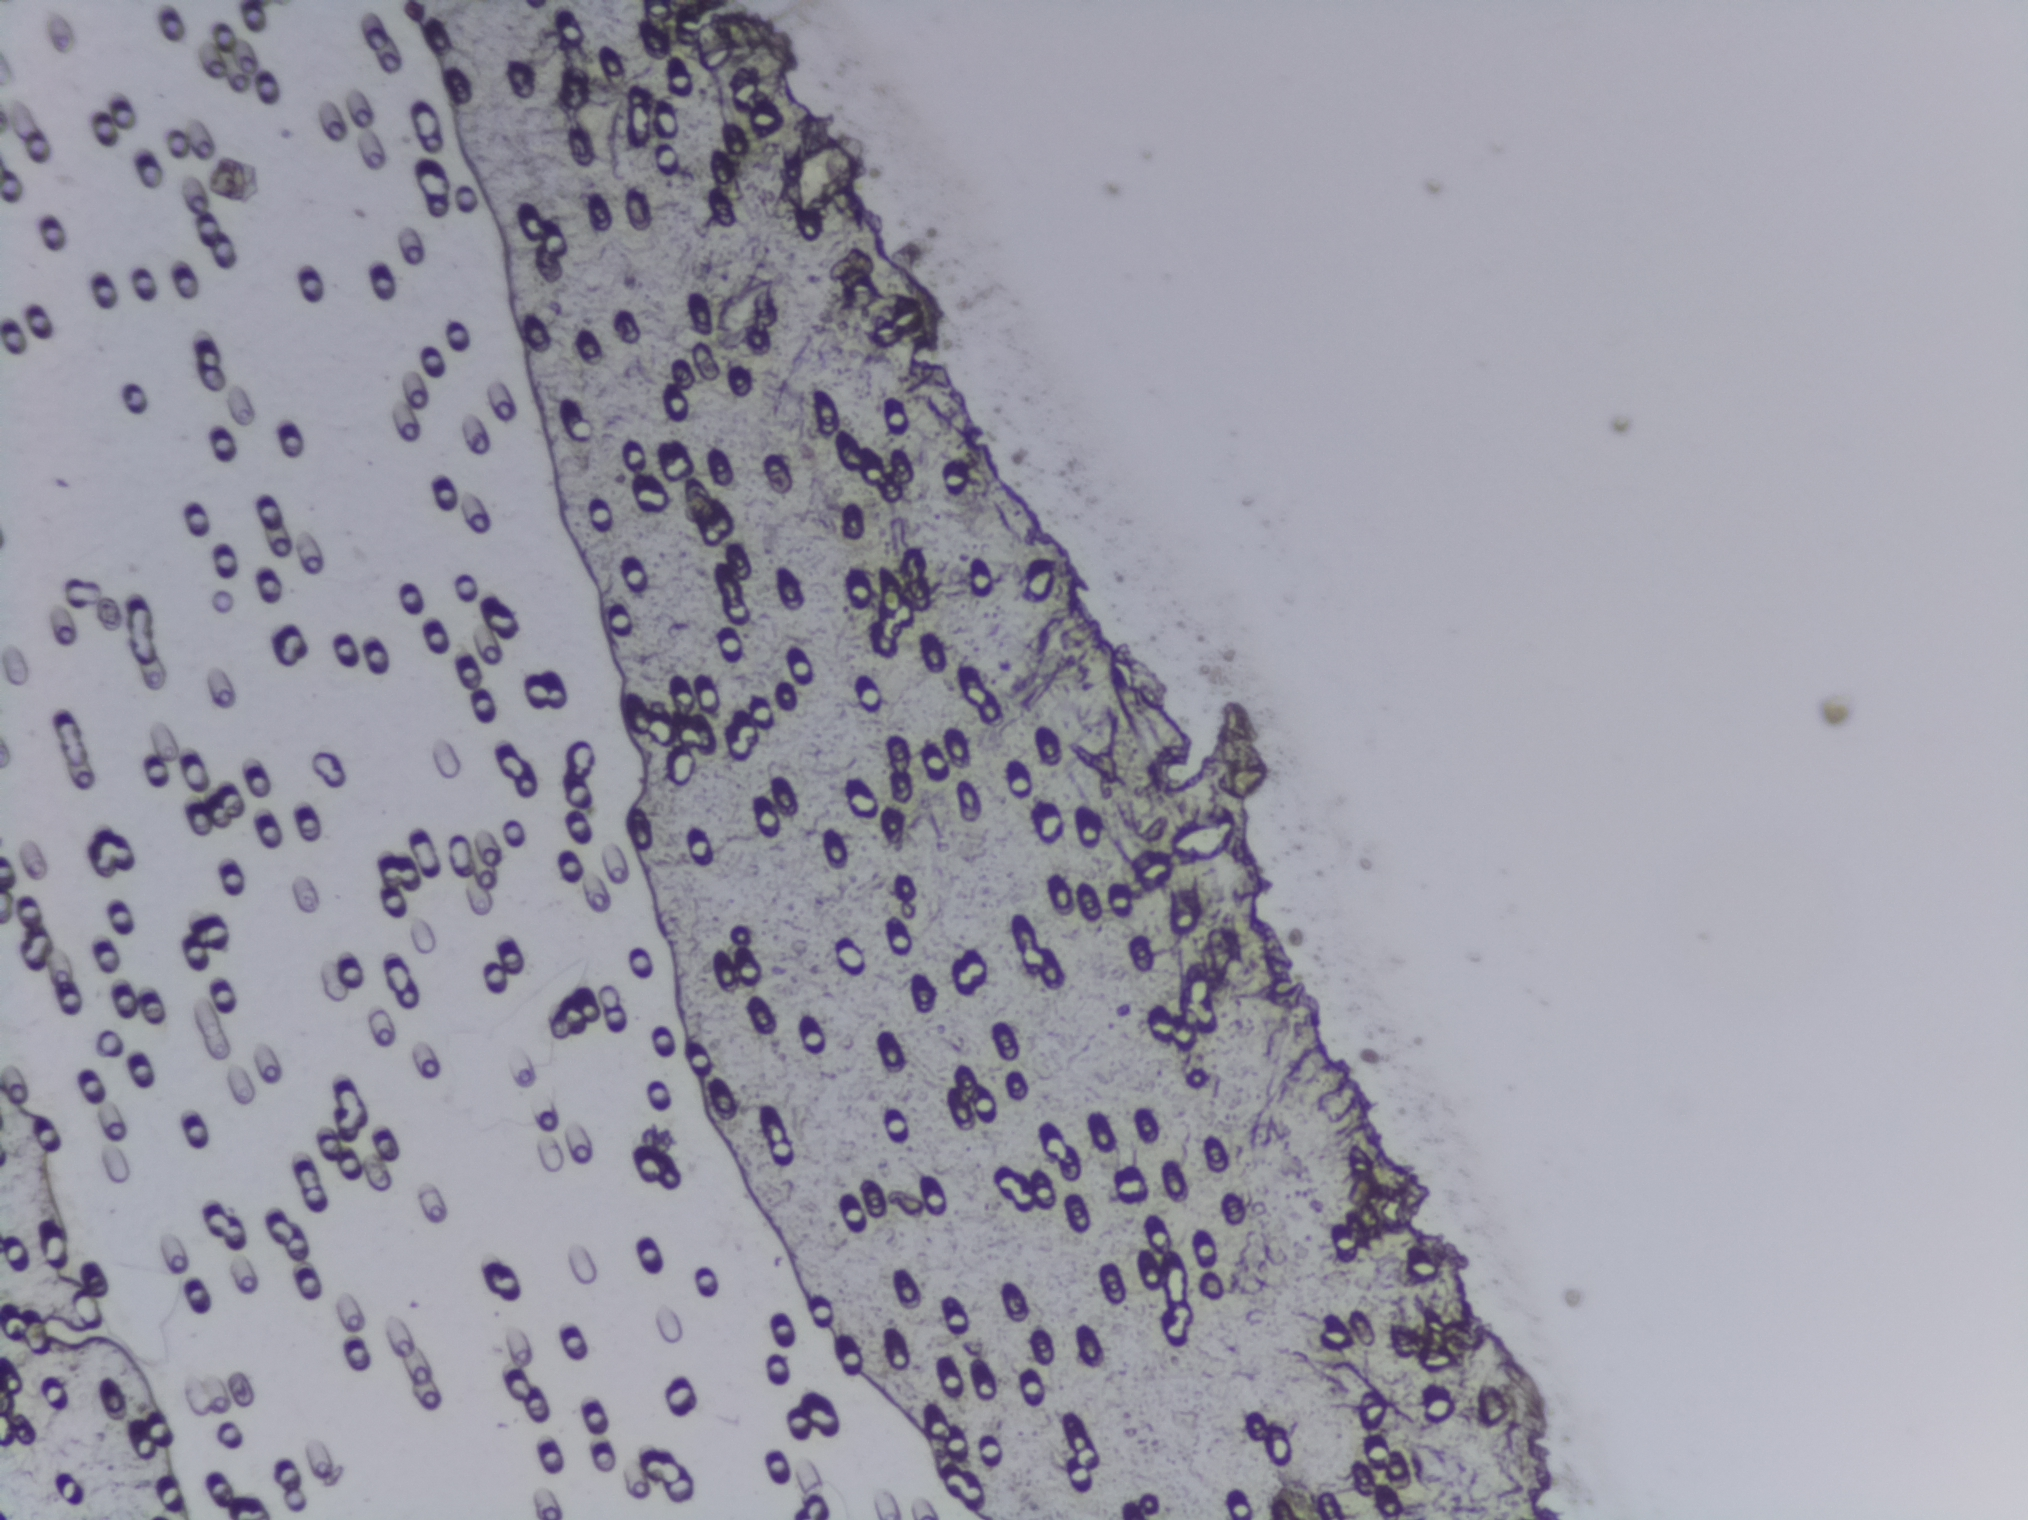
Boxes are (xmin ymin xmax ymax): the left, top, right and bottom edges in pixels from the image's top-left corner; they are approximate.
No area of this image was outlined as a Schistosoma egg.
One field of view of a urine filter membrane, 4× objective, 2028 × 1520 pixels.